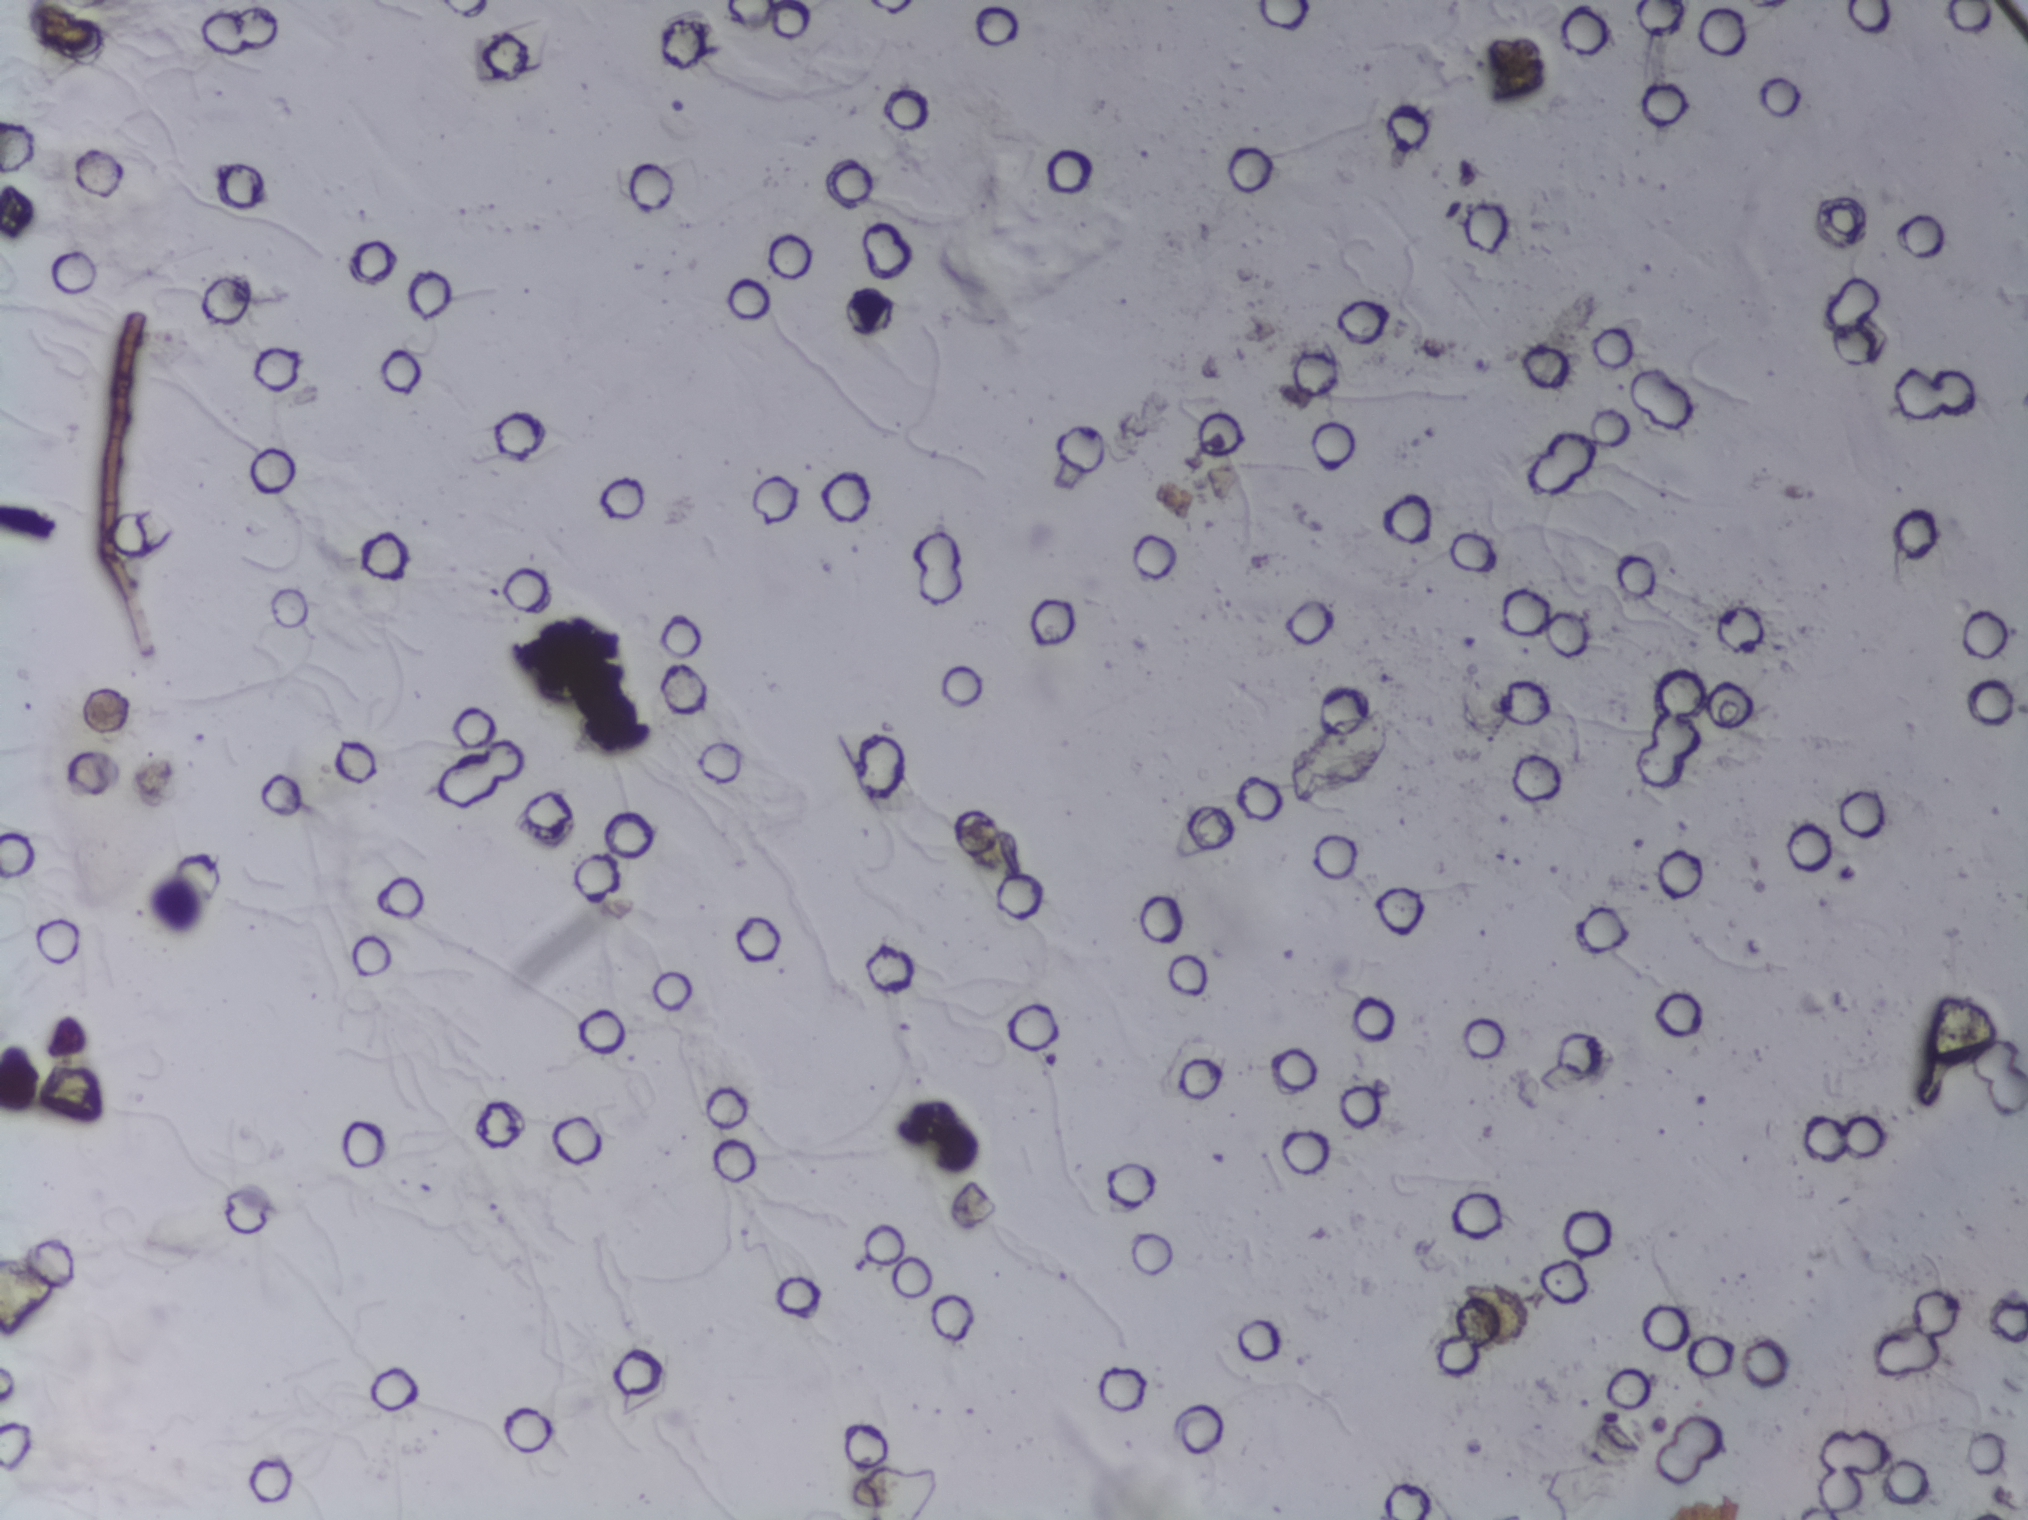
Photograph from an automated digital microscope: urine filter membrane, 4× objective. Field of view: about 1.5 mm wide and 1.1 mm high.
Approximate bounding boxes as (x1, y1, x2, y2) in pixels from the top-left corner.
No Schistosoma egg is outlined in this image's expert annotation.